Photograph from an automated digital microscope: urine filter membrane, 4× objective.
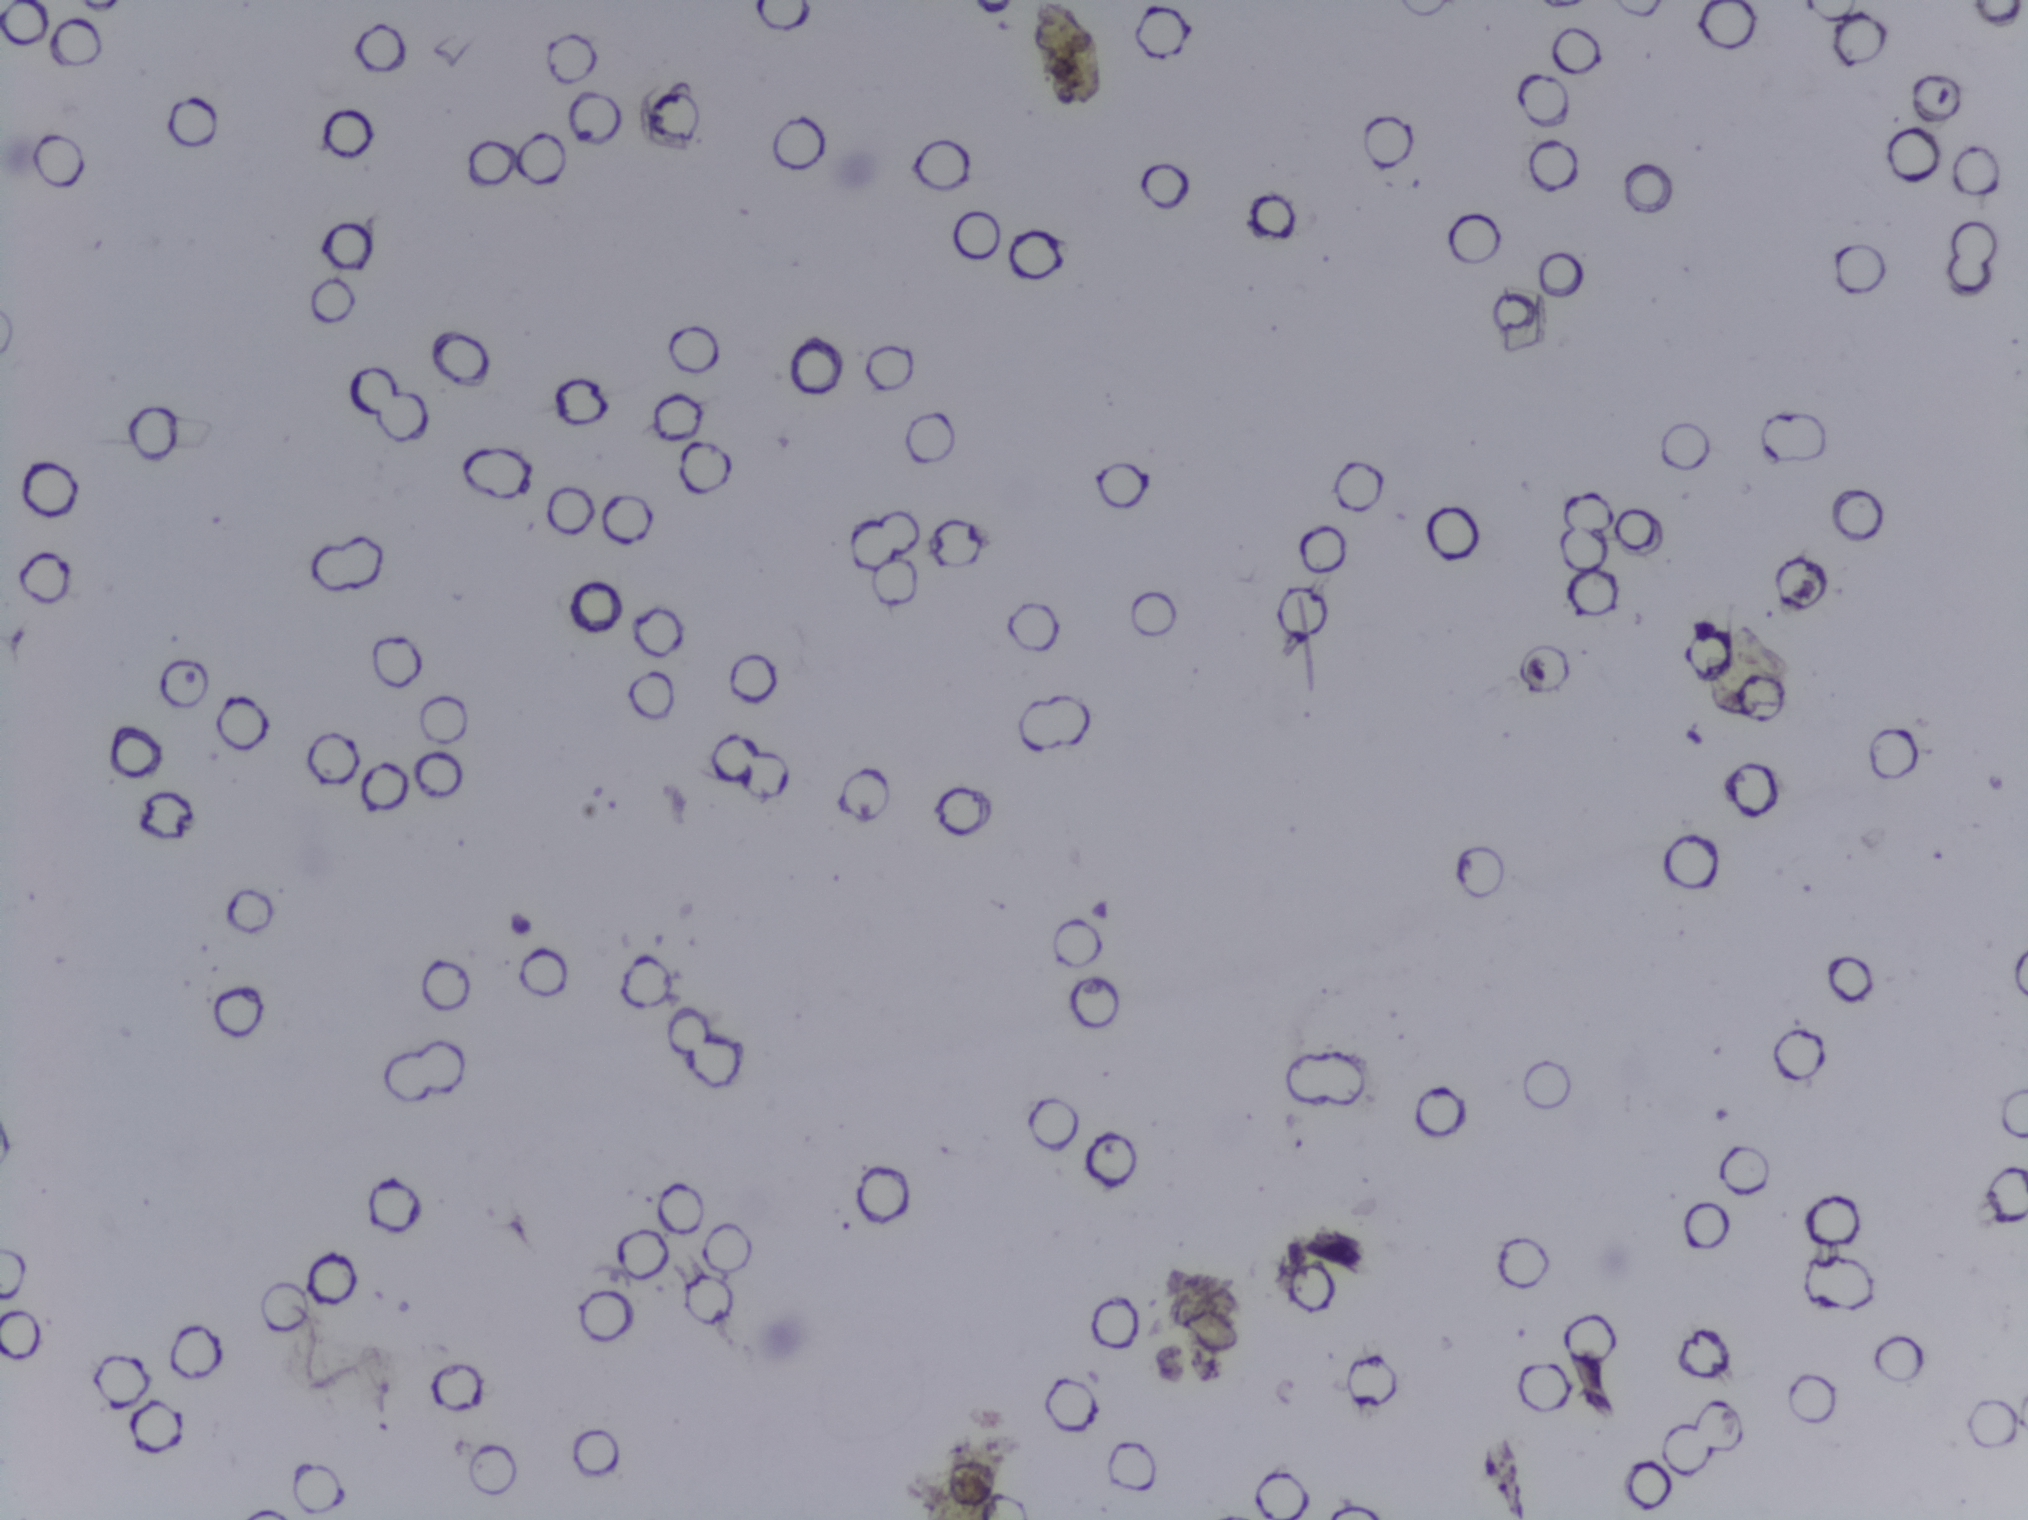
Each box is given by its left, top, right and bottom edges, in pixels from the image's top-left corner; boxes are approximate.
Schistosoma eggs are outlined in the expert annotation at (left=1035, top=0, right=1100, bottom=102) (reaching the top edge of the frame). A single outlined area may contain several eggs. Any one outlined egg may, rarely, be S. mansoni rather than S. haematobium.